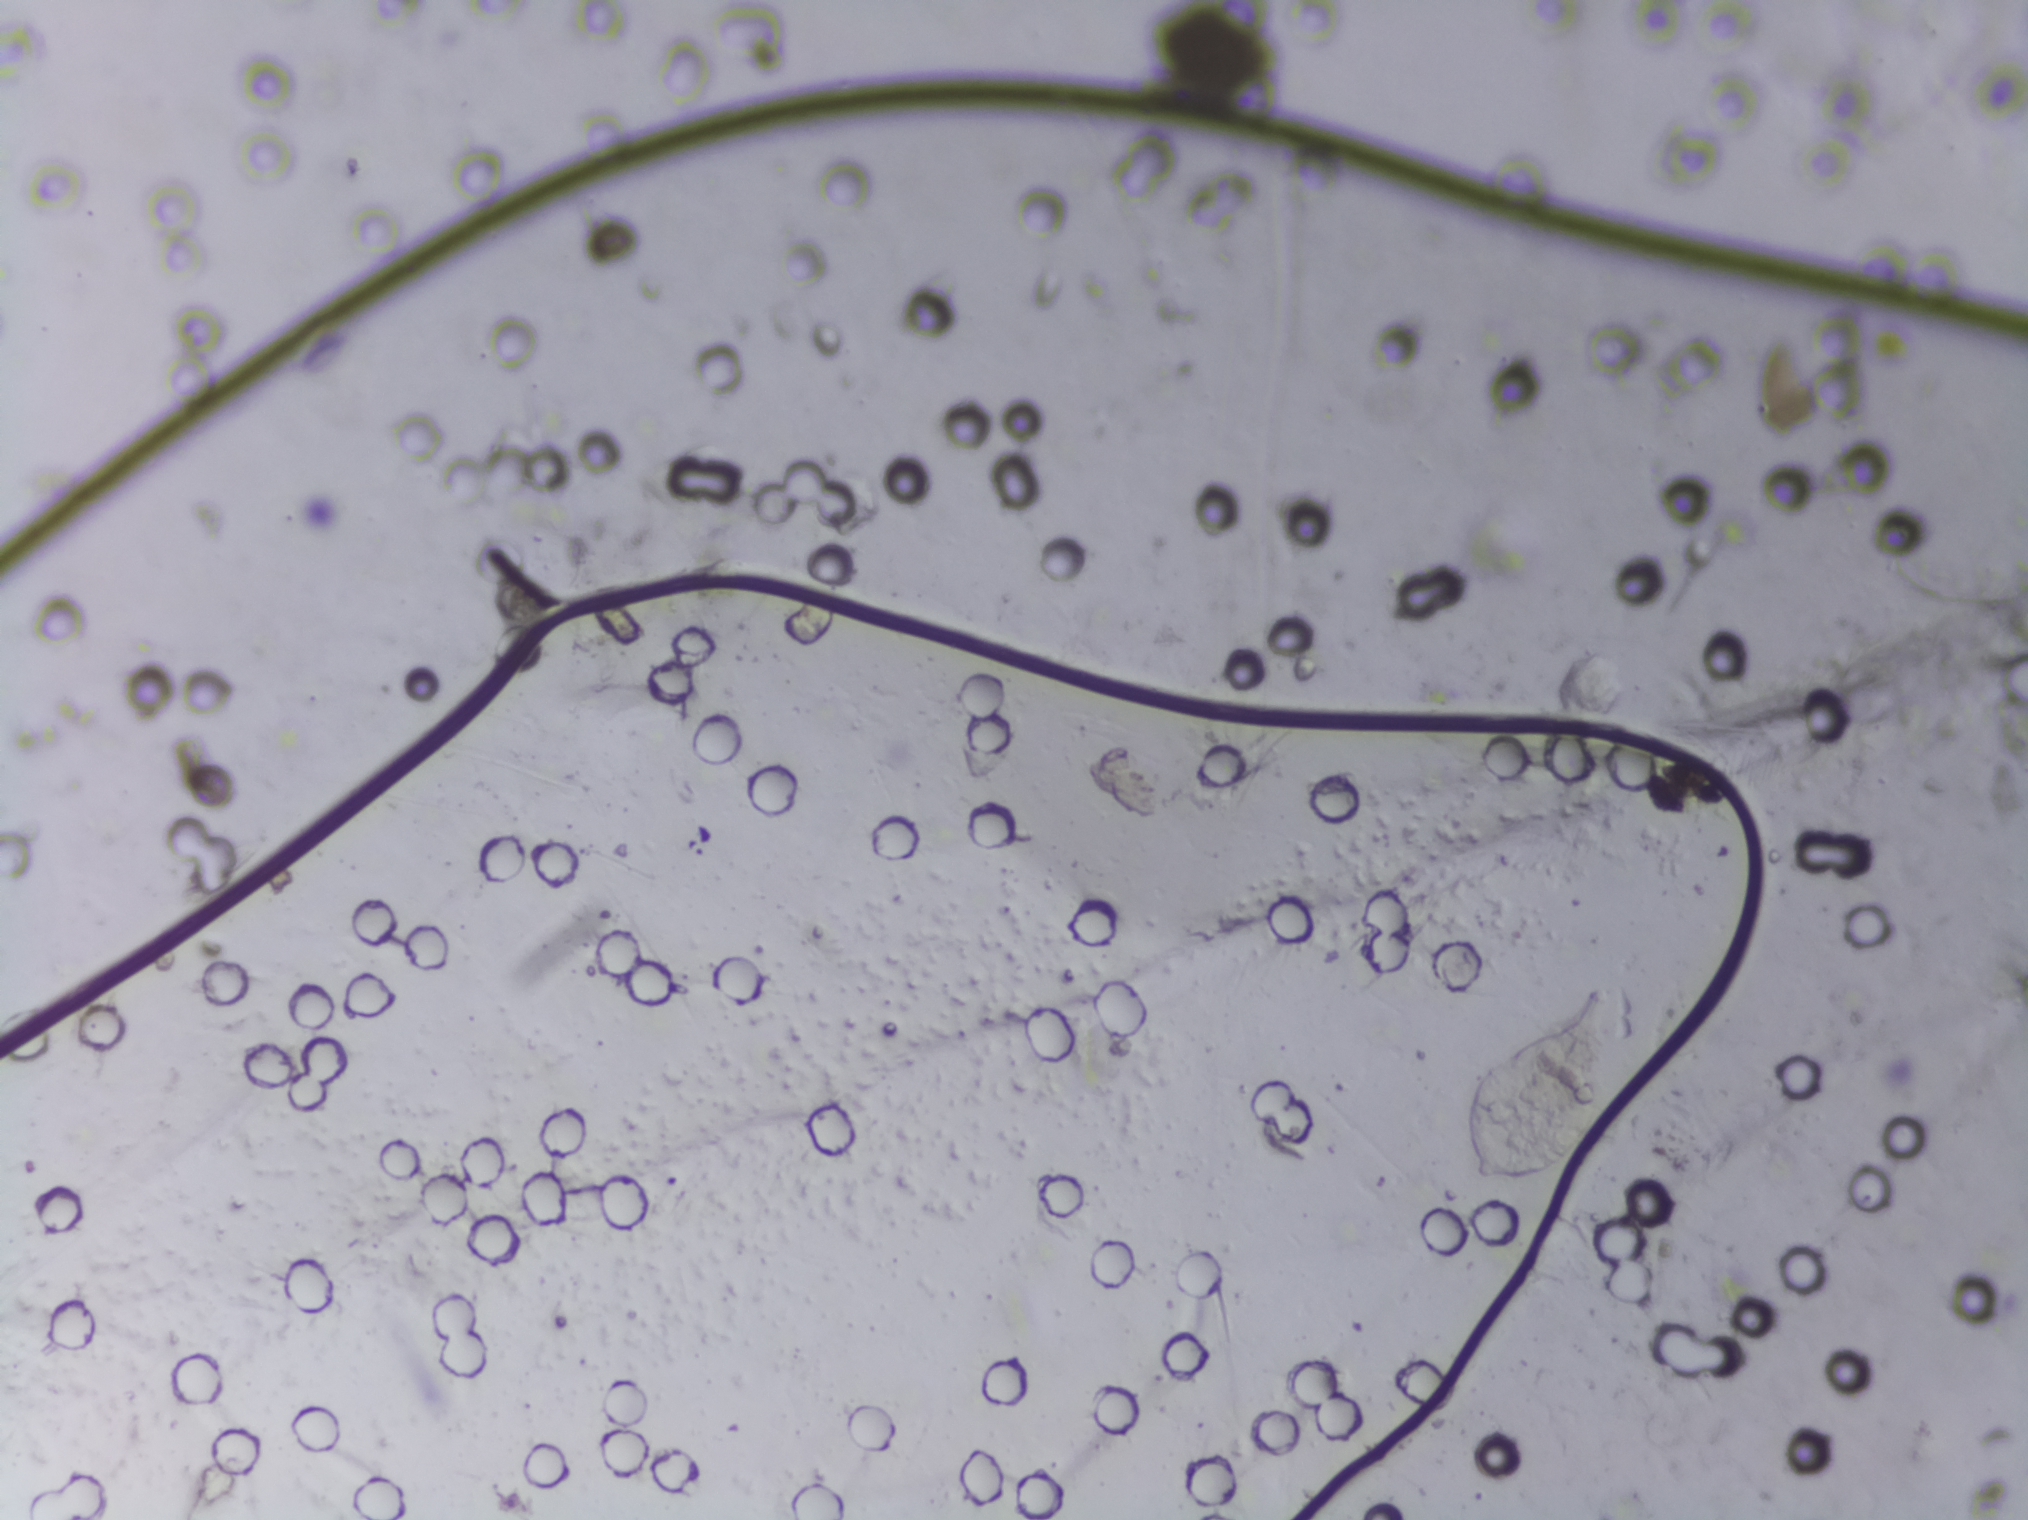
One field of view of a urine filter membrane, 4× objective, 2028 × 1520 pixels.
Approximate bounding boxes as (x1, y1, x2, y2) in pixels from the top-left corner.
Areas outlined as Schistosoma eggs:
1. (1460, 970, 1613, 1193)
Eggs that touch can end up inside the same outlined area.